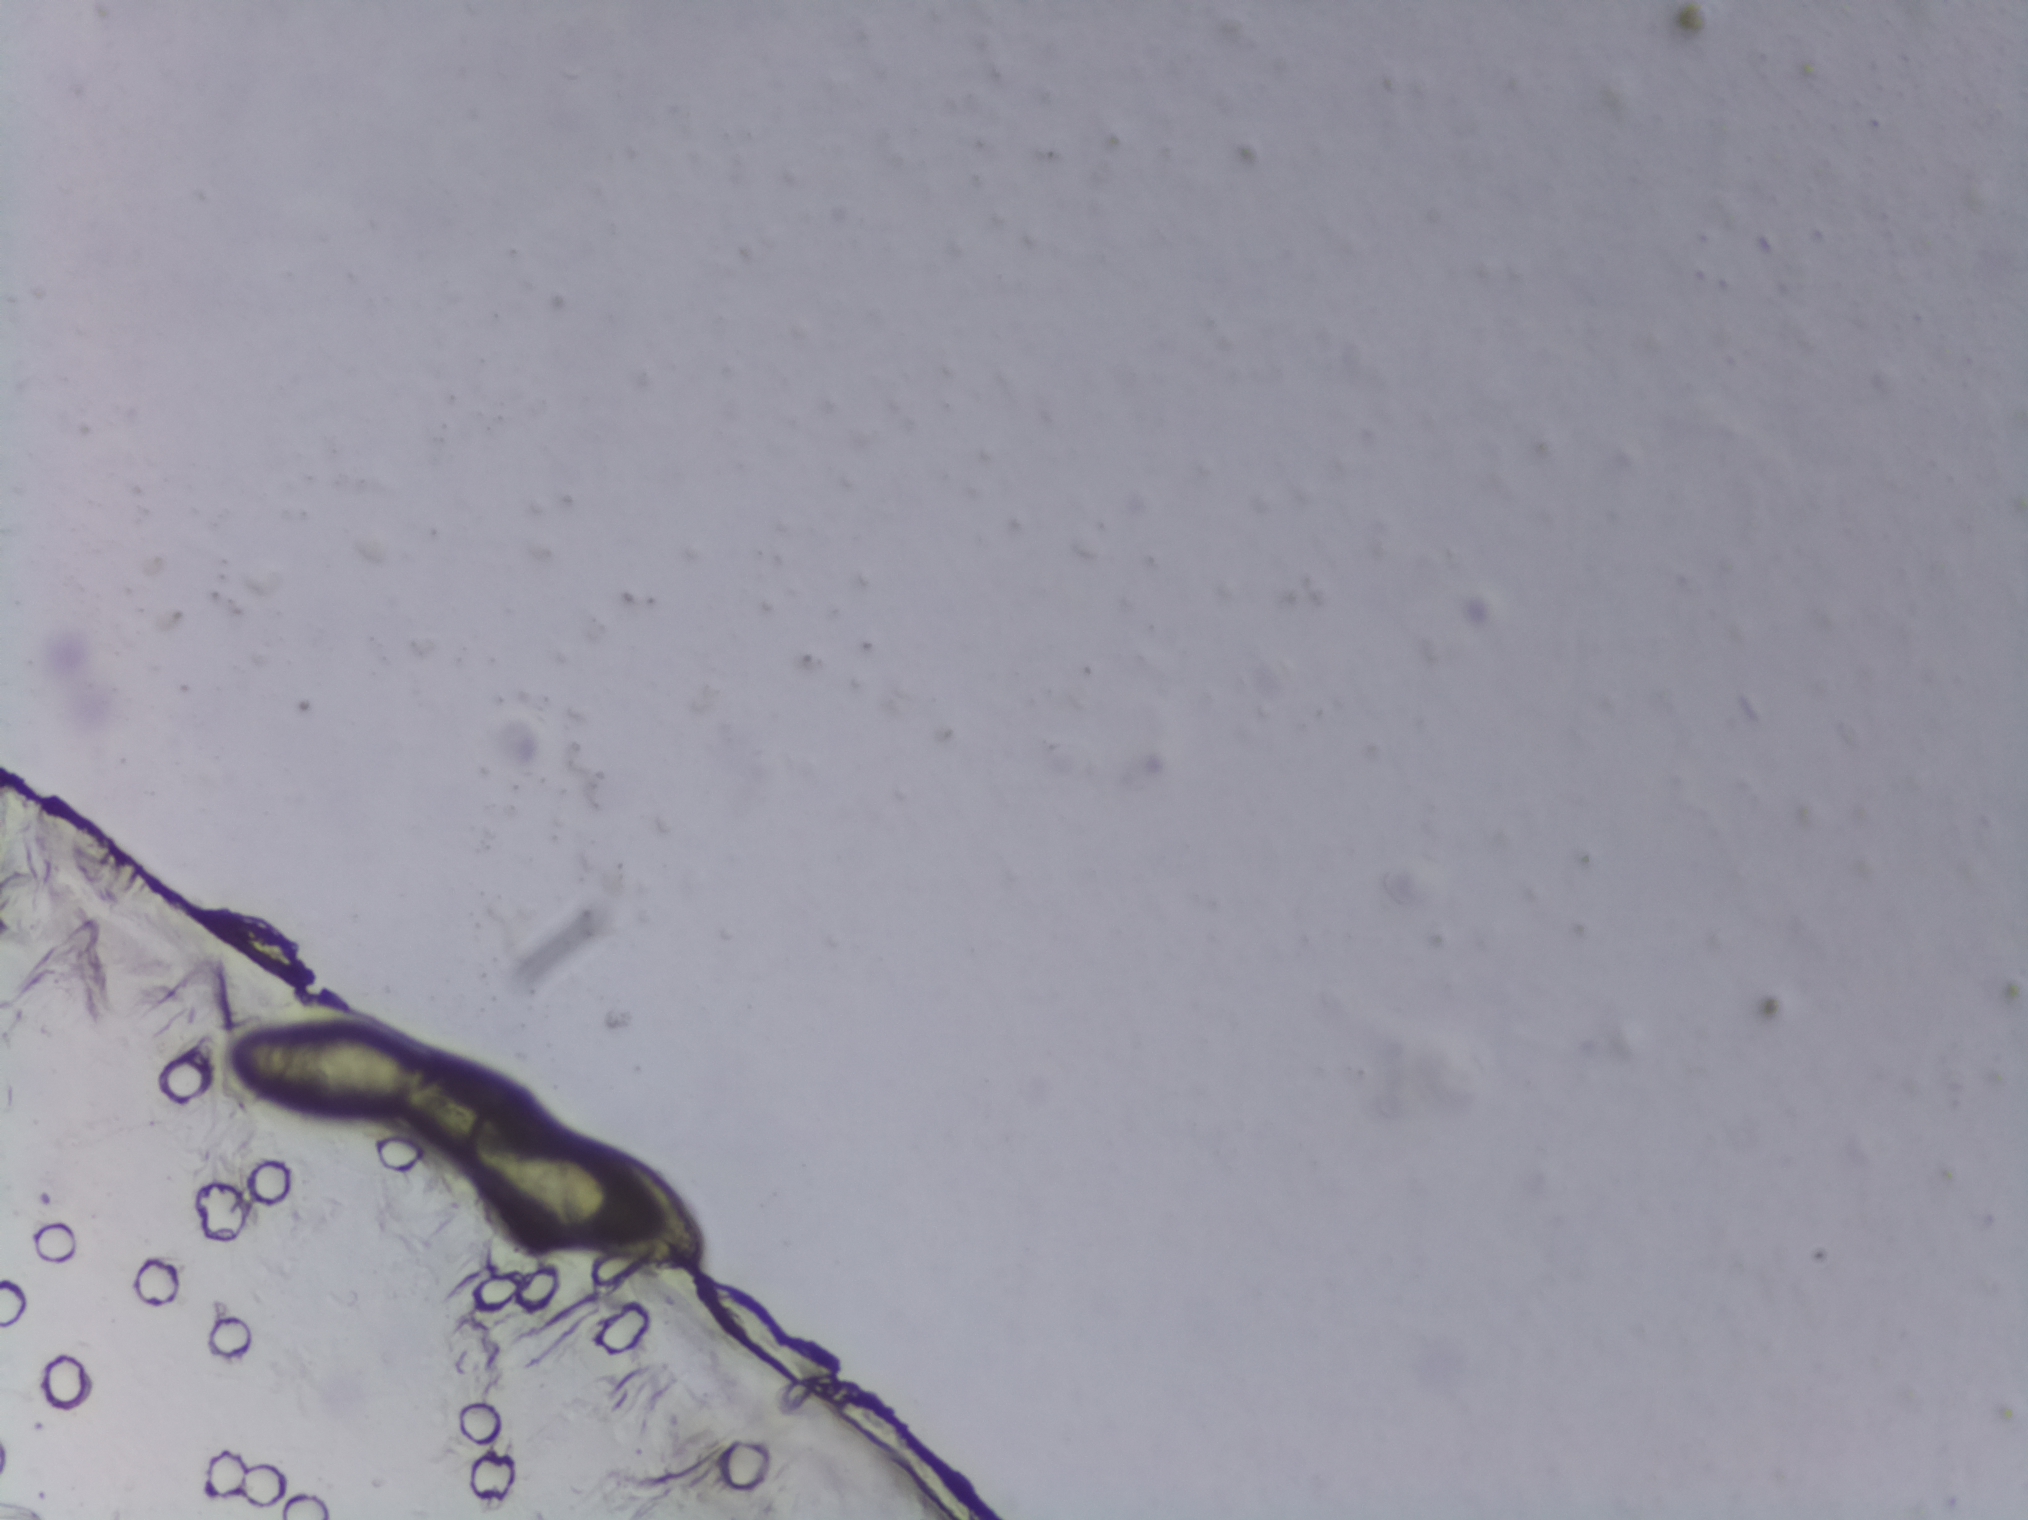
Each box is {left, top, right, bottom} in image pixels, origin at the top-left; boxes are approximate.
Schistosoma eggs are outlined in the expert annotation at {222, 1012, 487, 1115} and {420, 1116, 711, 1277}. An outlined area can hold more than one egg. Any one outlined egg may, rarely, be S. mansoni rather than S. haematobium.
Urine filtration membrane under a 4× objective, photographed by an automated digital microscope. Field of view: about 1.5 mm wide and 1.1 mm high.